Photograph from an automated digital microscope: urine filter membrane, 4× objective. The field of view is about 1.5 mm × 1.1 mm.
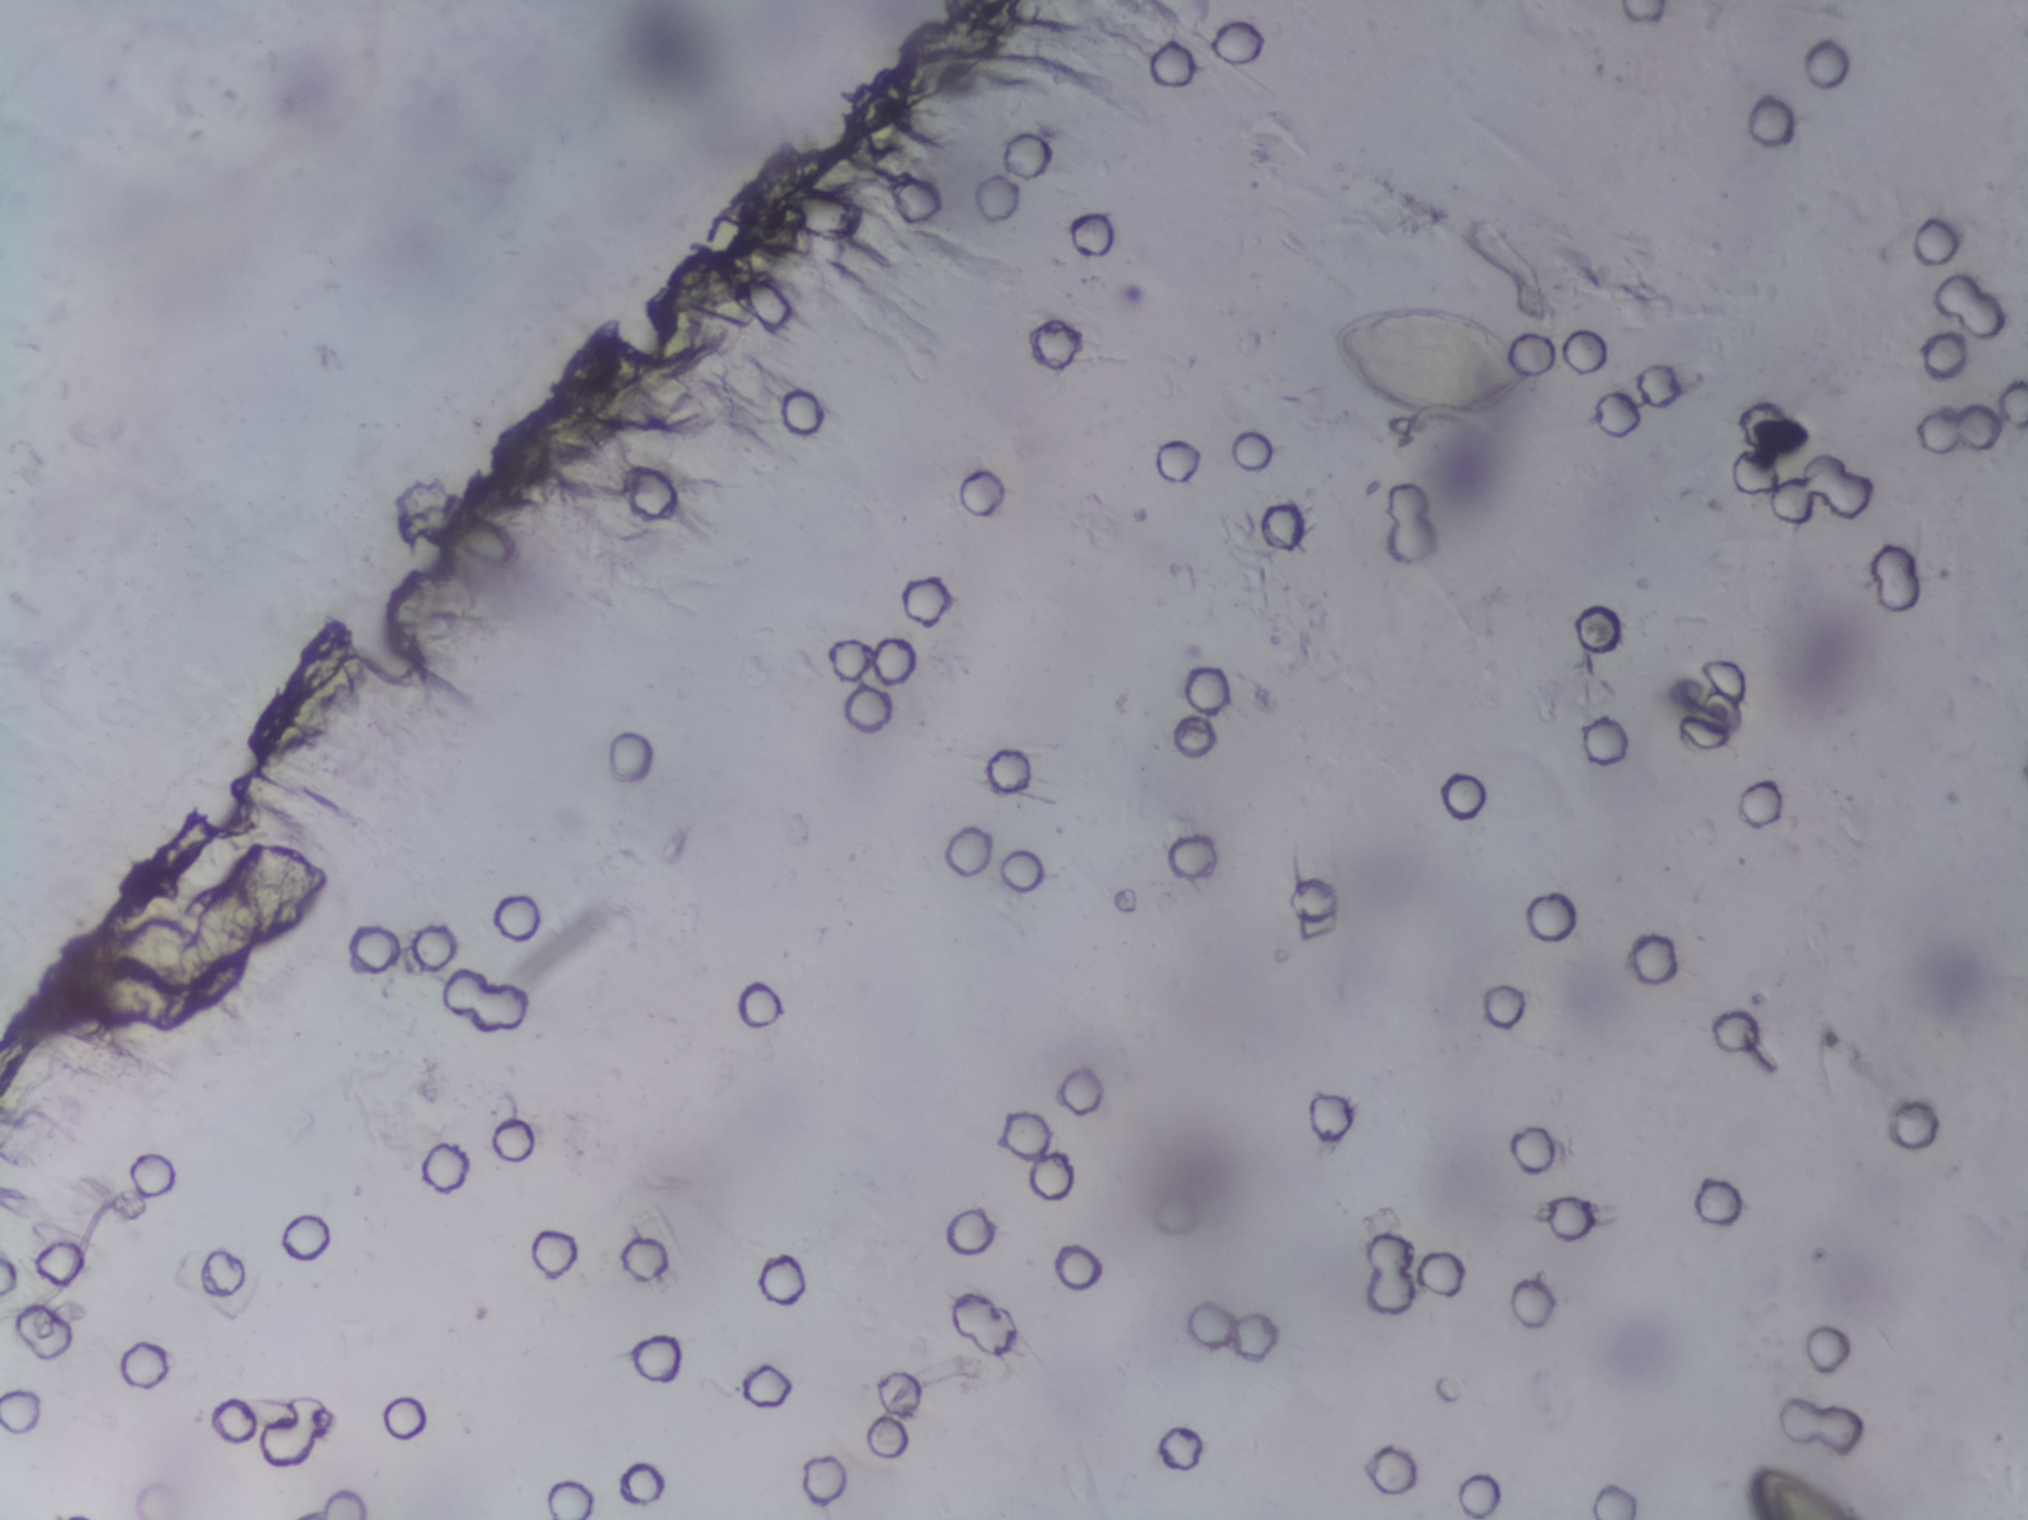
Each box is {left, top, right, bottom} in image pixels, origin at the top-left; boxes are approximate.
Two areas of this image are outlined as Schistosoma eggs, from left to right: {1303, 298, 1545, 415} and {1742, 1458, 1864, 1519} (reaching the bottom edge of the frame). Marked pixels, not the boxes around them: about 0.9% of the image. A single outlined area may contain several eggs.